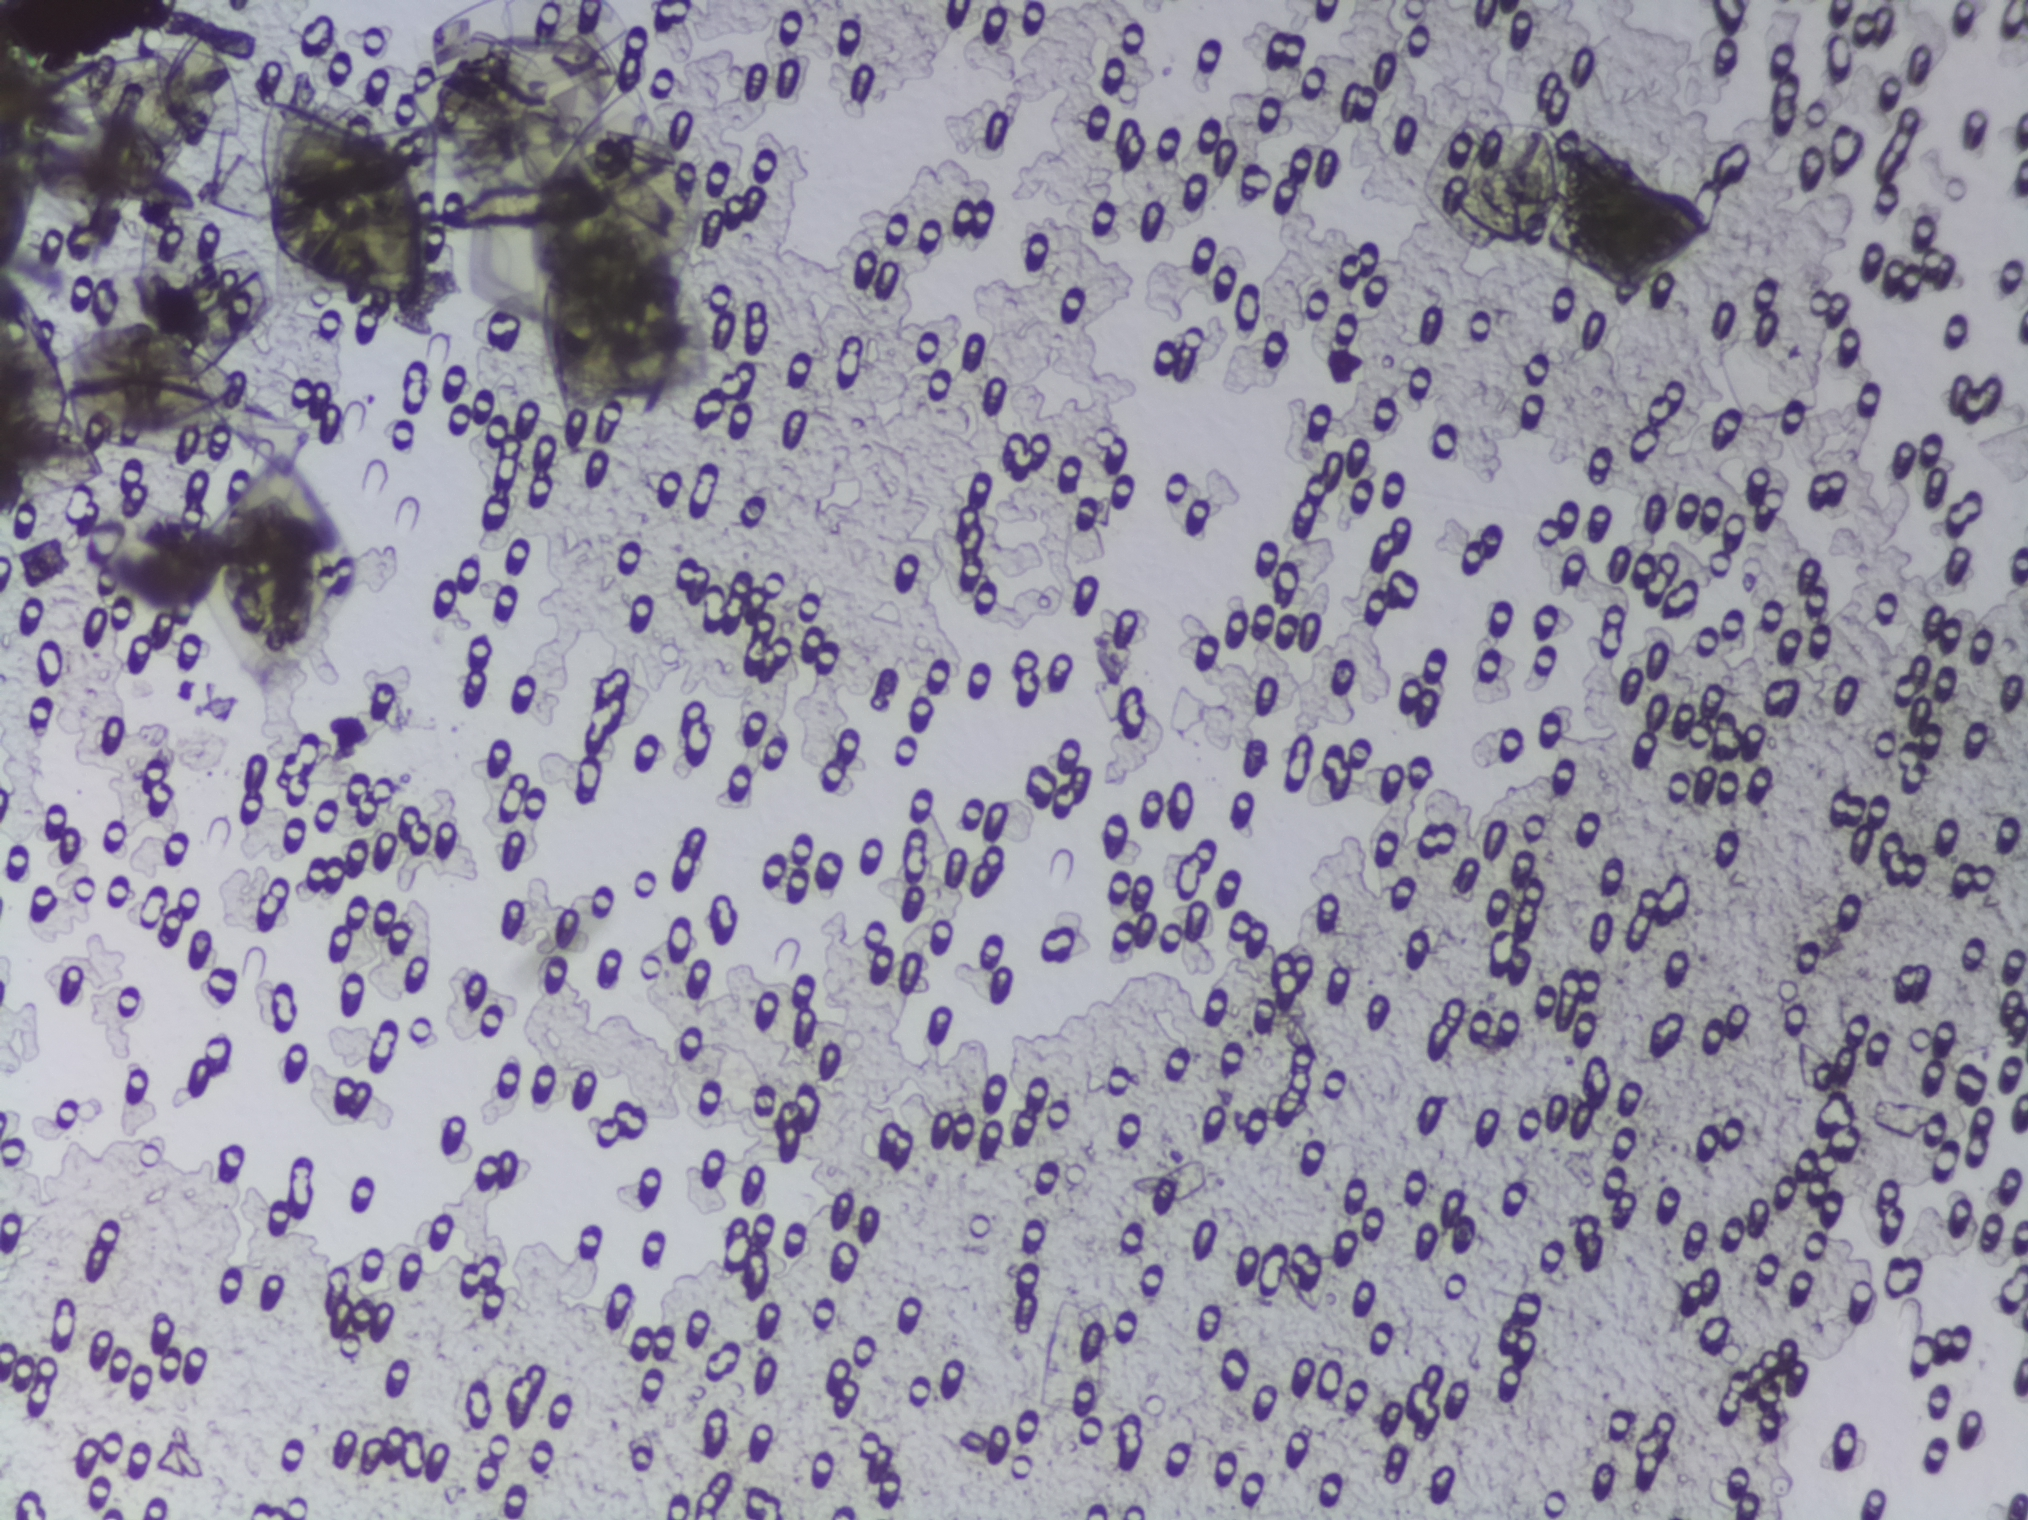
Urine filtration membrane under a 4× objective, photographed by an automated digital microscope. The image covers about 1.5 × 1.1 mm of the membrane.
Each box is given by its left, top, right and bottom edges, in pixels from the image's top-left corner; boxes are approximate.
No area of this image was outlined as a Schistosoma egg.